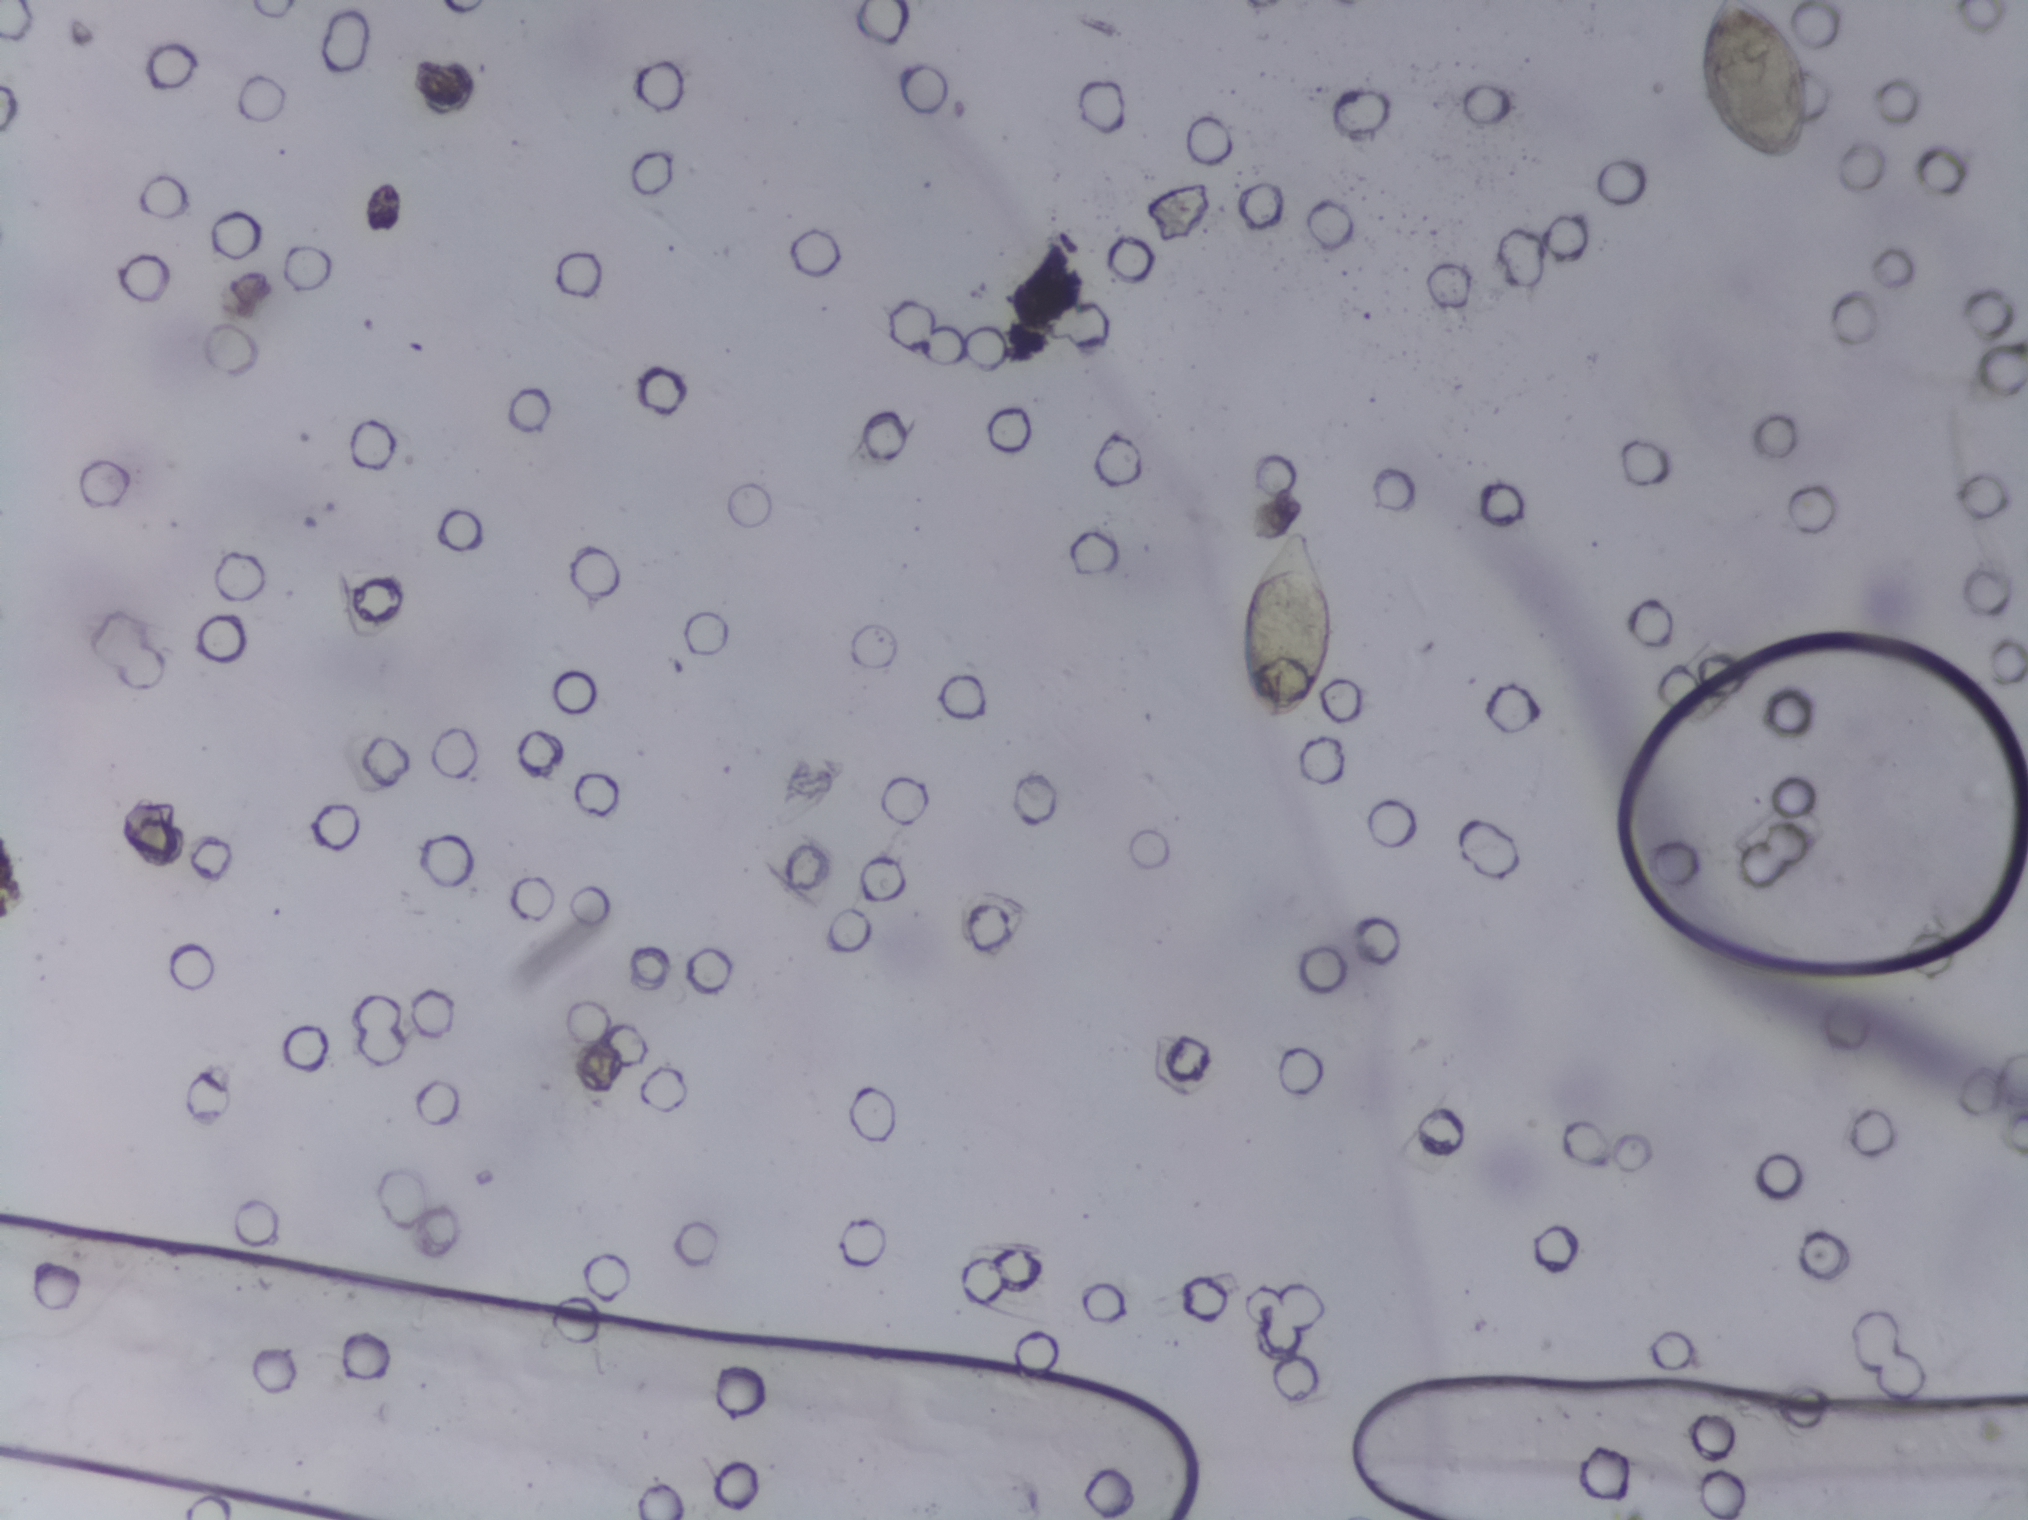
Photomicrograph of a urine filtration membrane, 4× objective. The image covers about 1.5 × 1.1 mm of the membrane.
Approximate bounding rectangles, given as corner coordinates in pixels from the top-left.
Findings: two areas outlined as Schistosoma eggs. Locations, left to right: (x1=1237, y1=525, x2=1336, y2=725); (x1=1697, y1=0, x2=1814, y2=168) (reaching the top edge of the frame). An outlined area can hold more than one egg. A marked egg may occasionally be S. mansoni rather than S. haematobium.